Photomicrograph of a urine filtration membrane, 4× objective.
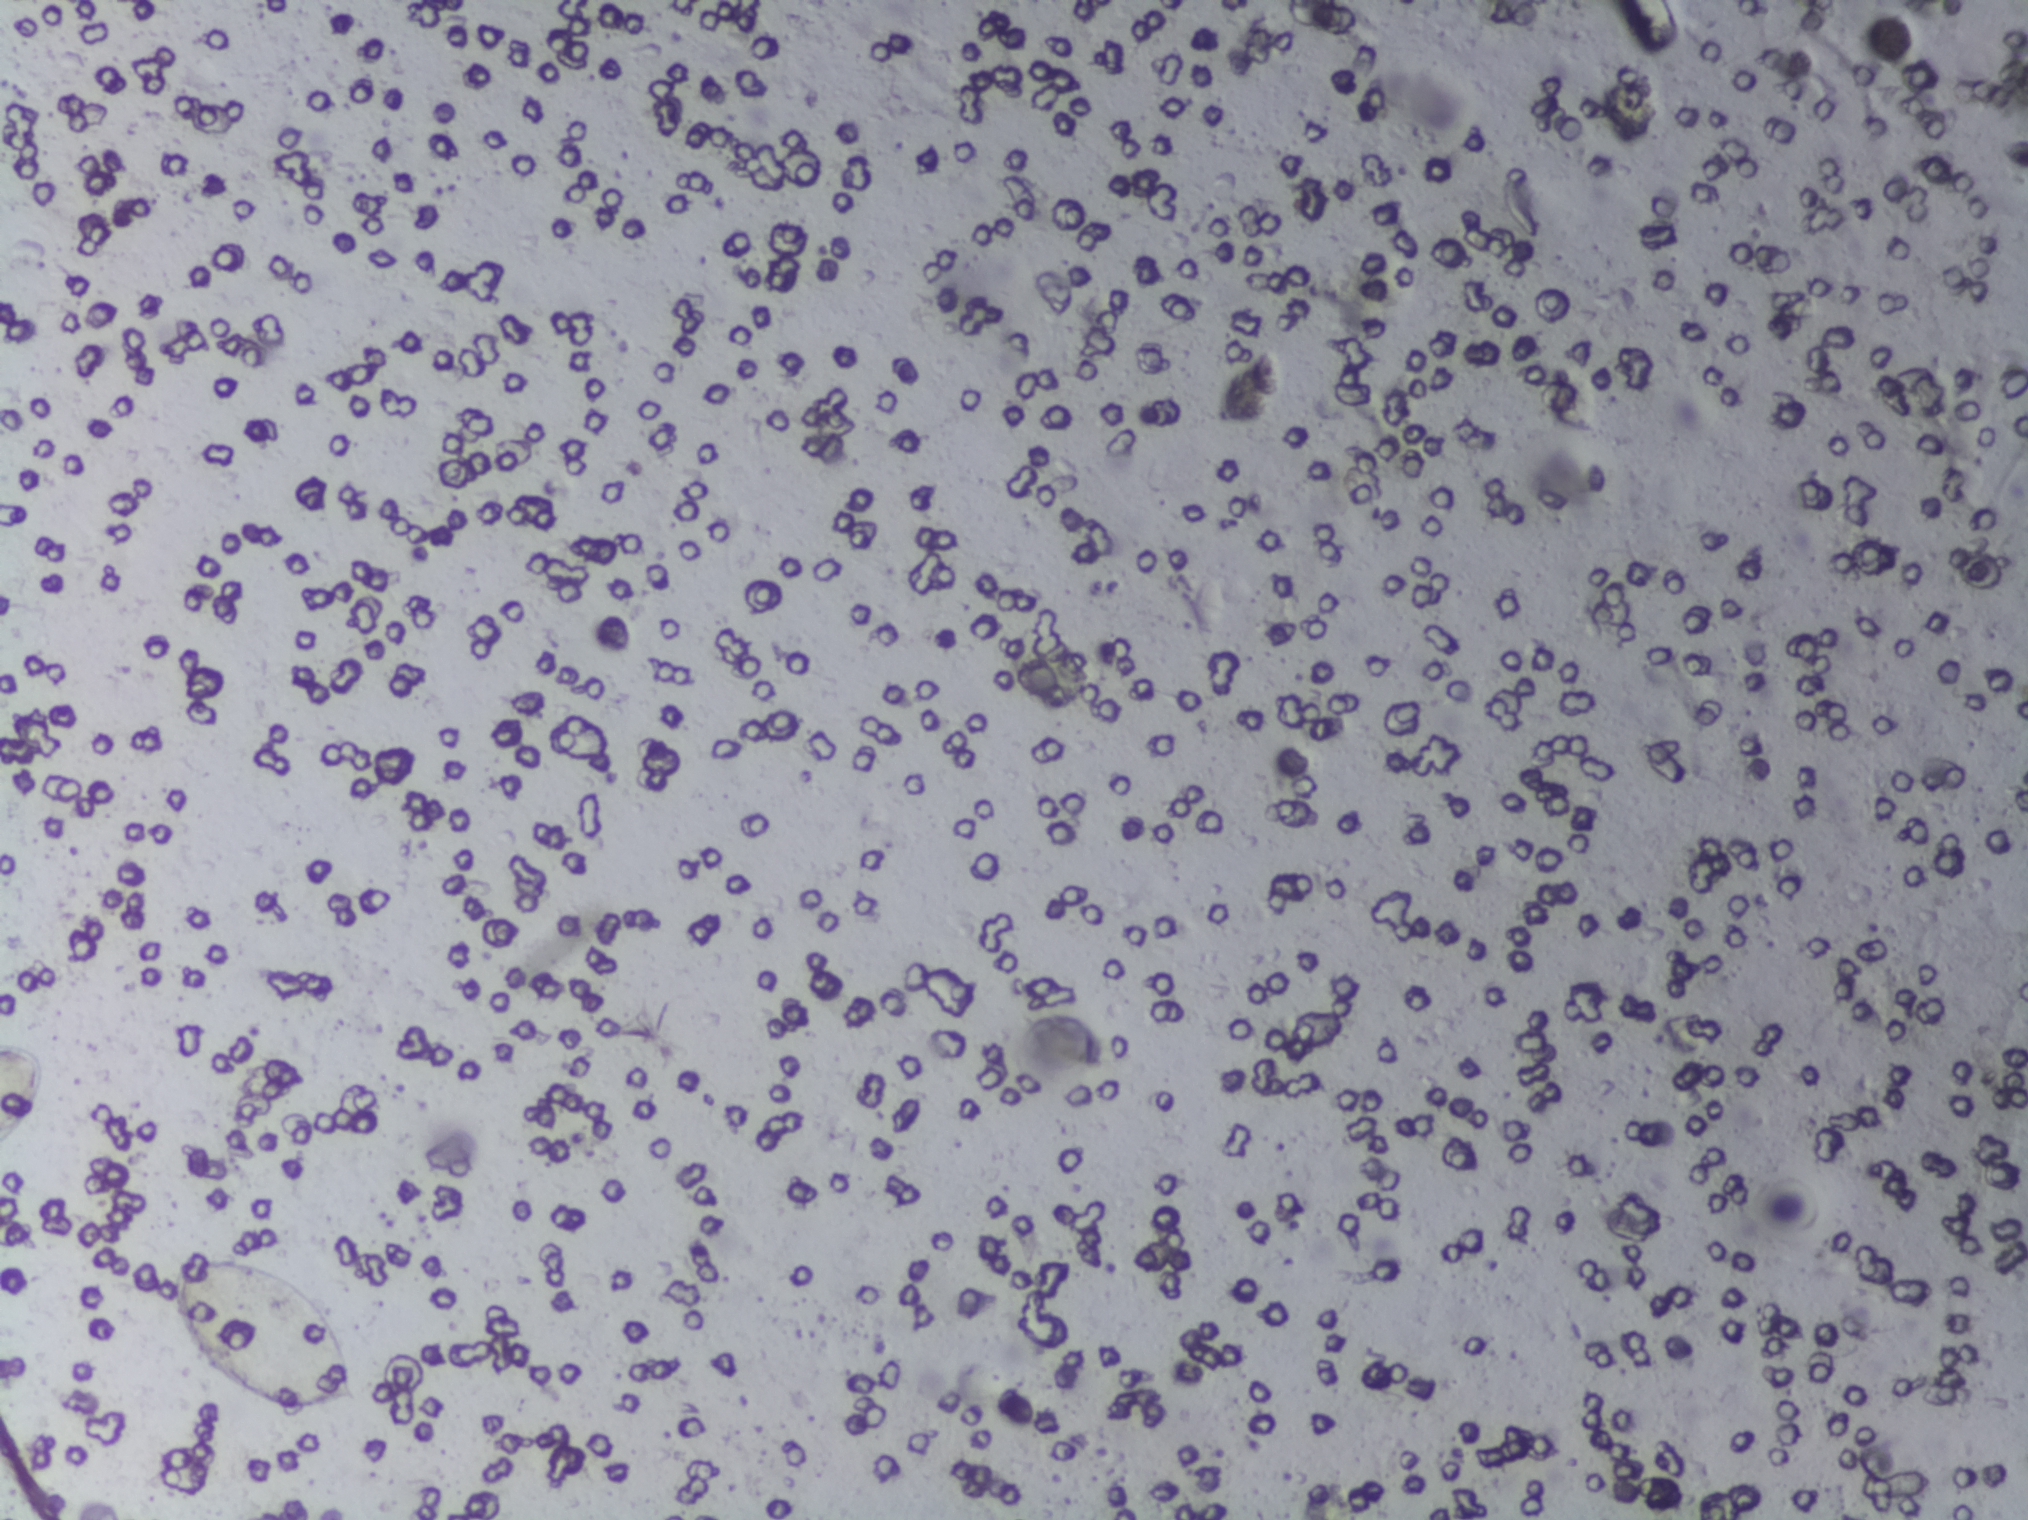
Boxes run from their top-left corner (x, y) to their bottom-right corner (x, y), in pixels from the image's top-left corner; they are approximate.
The expert annotation outlines no Schistosoma egg in this image.